Photograph from an automated digital microscope: urine filter membrane, 4× objective.
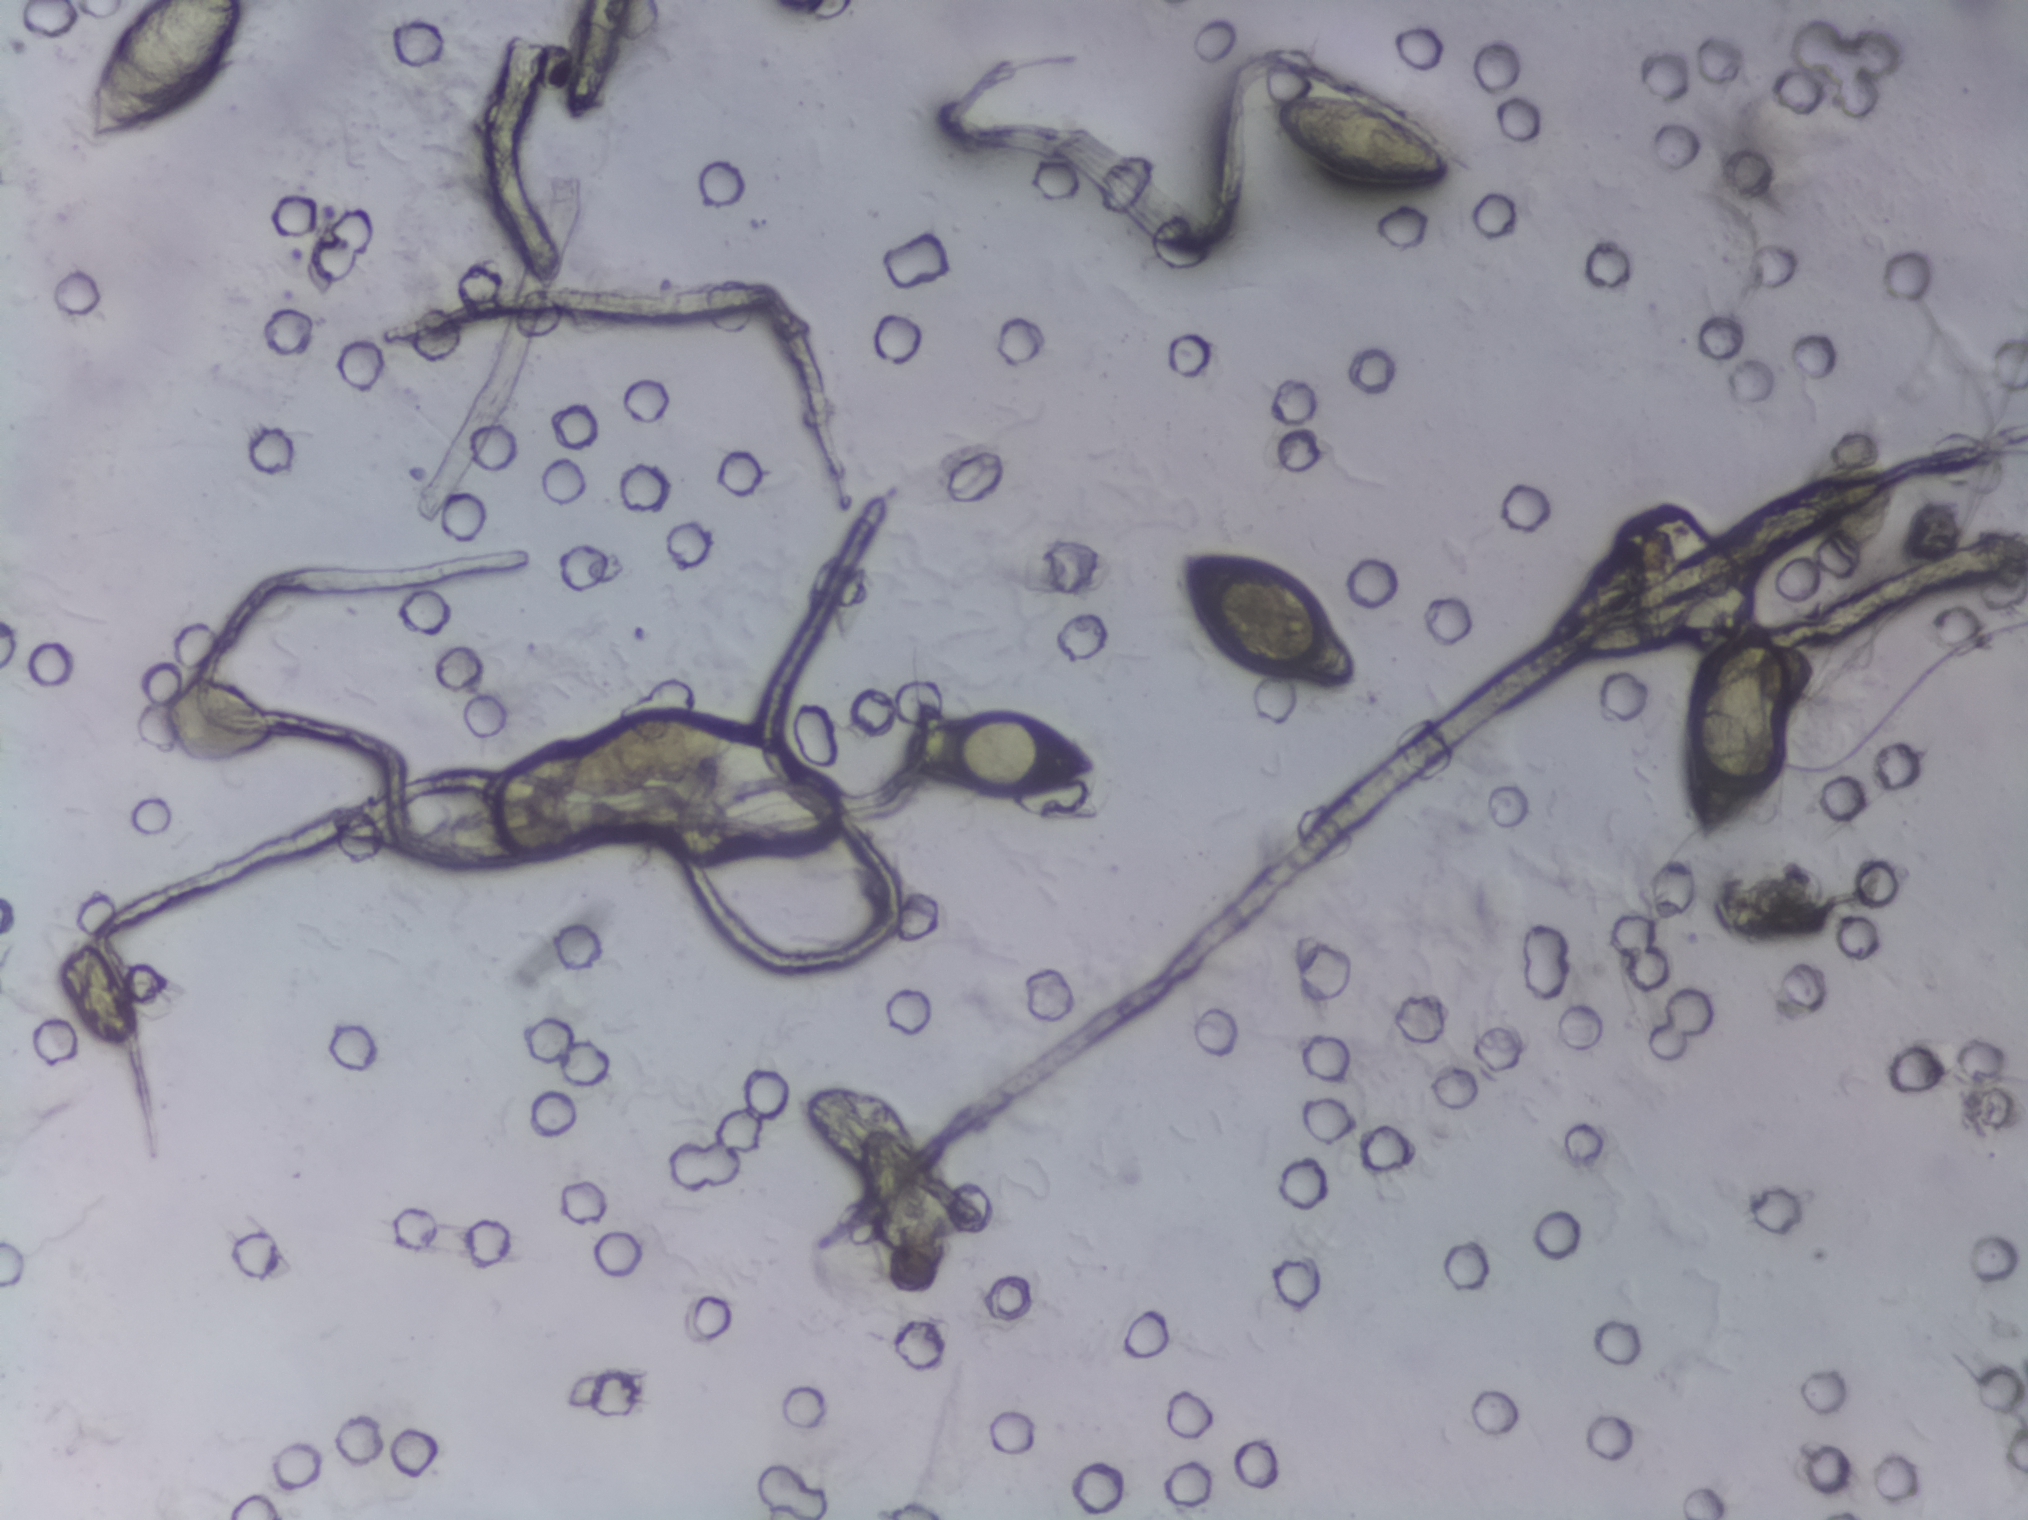
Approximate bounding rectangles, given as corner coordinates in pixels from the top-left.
Five areas of this image are outlined as Schistosoma eggs, from left to right: (x1=87, y1=0, x2=249, y2=145) (reaching the top edge of the frame); (x1=897, y1=694, x2=1104, y2=811); (x1=1178, y1=540, x2=1363, y2=697); (x1=1268, y1=83, x2=1458, y2=210); (x1=1670, y1=610, x2=1803, y2=853). The marked pixels themselves, not the boxes around them, cover about 3.1% of the image. A single outlined area may contain several eggs.